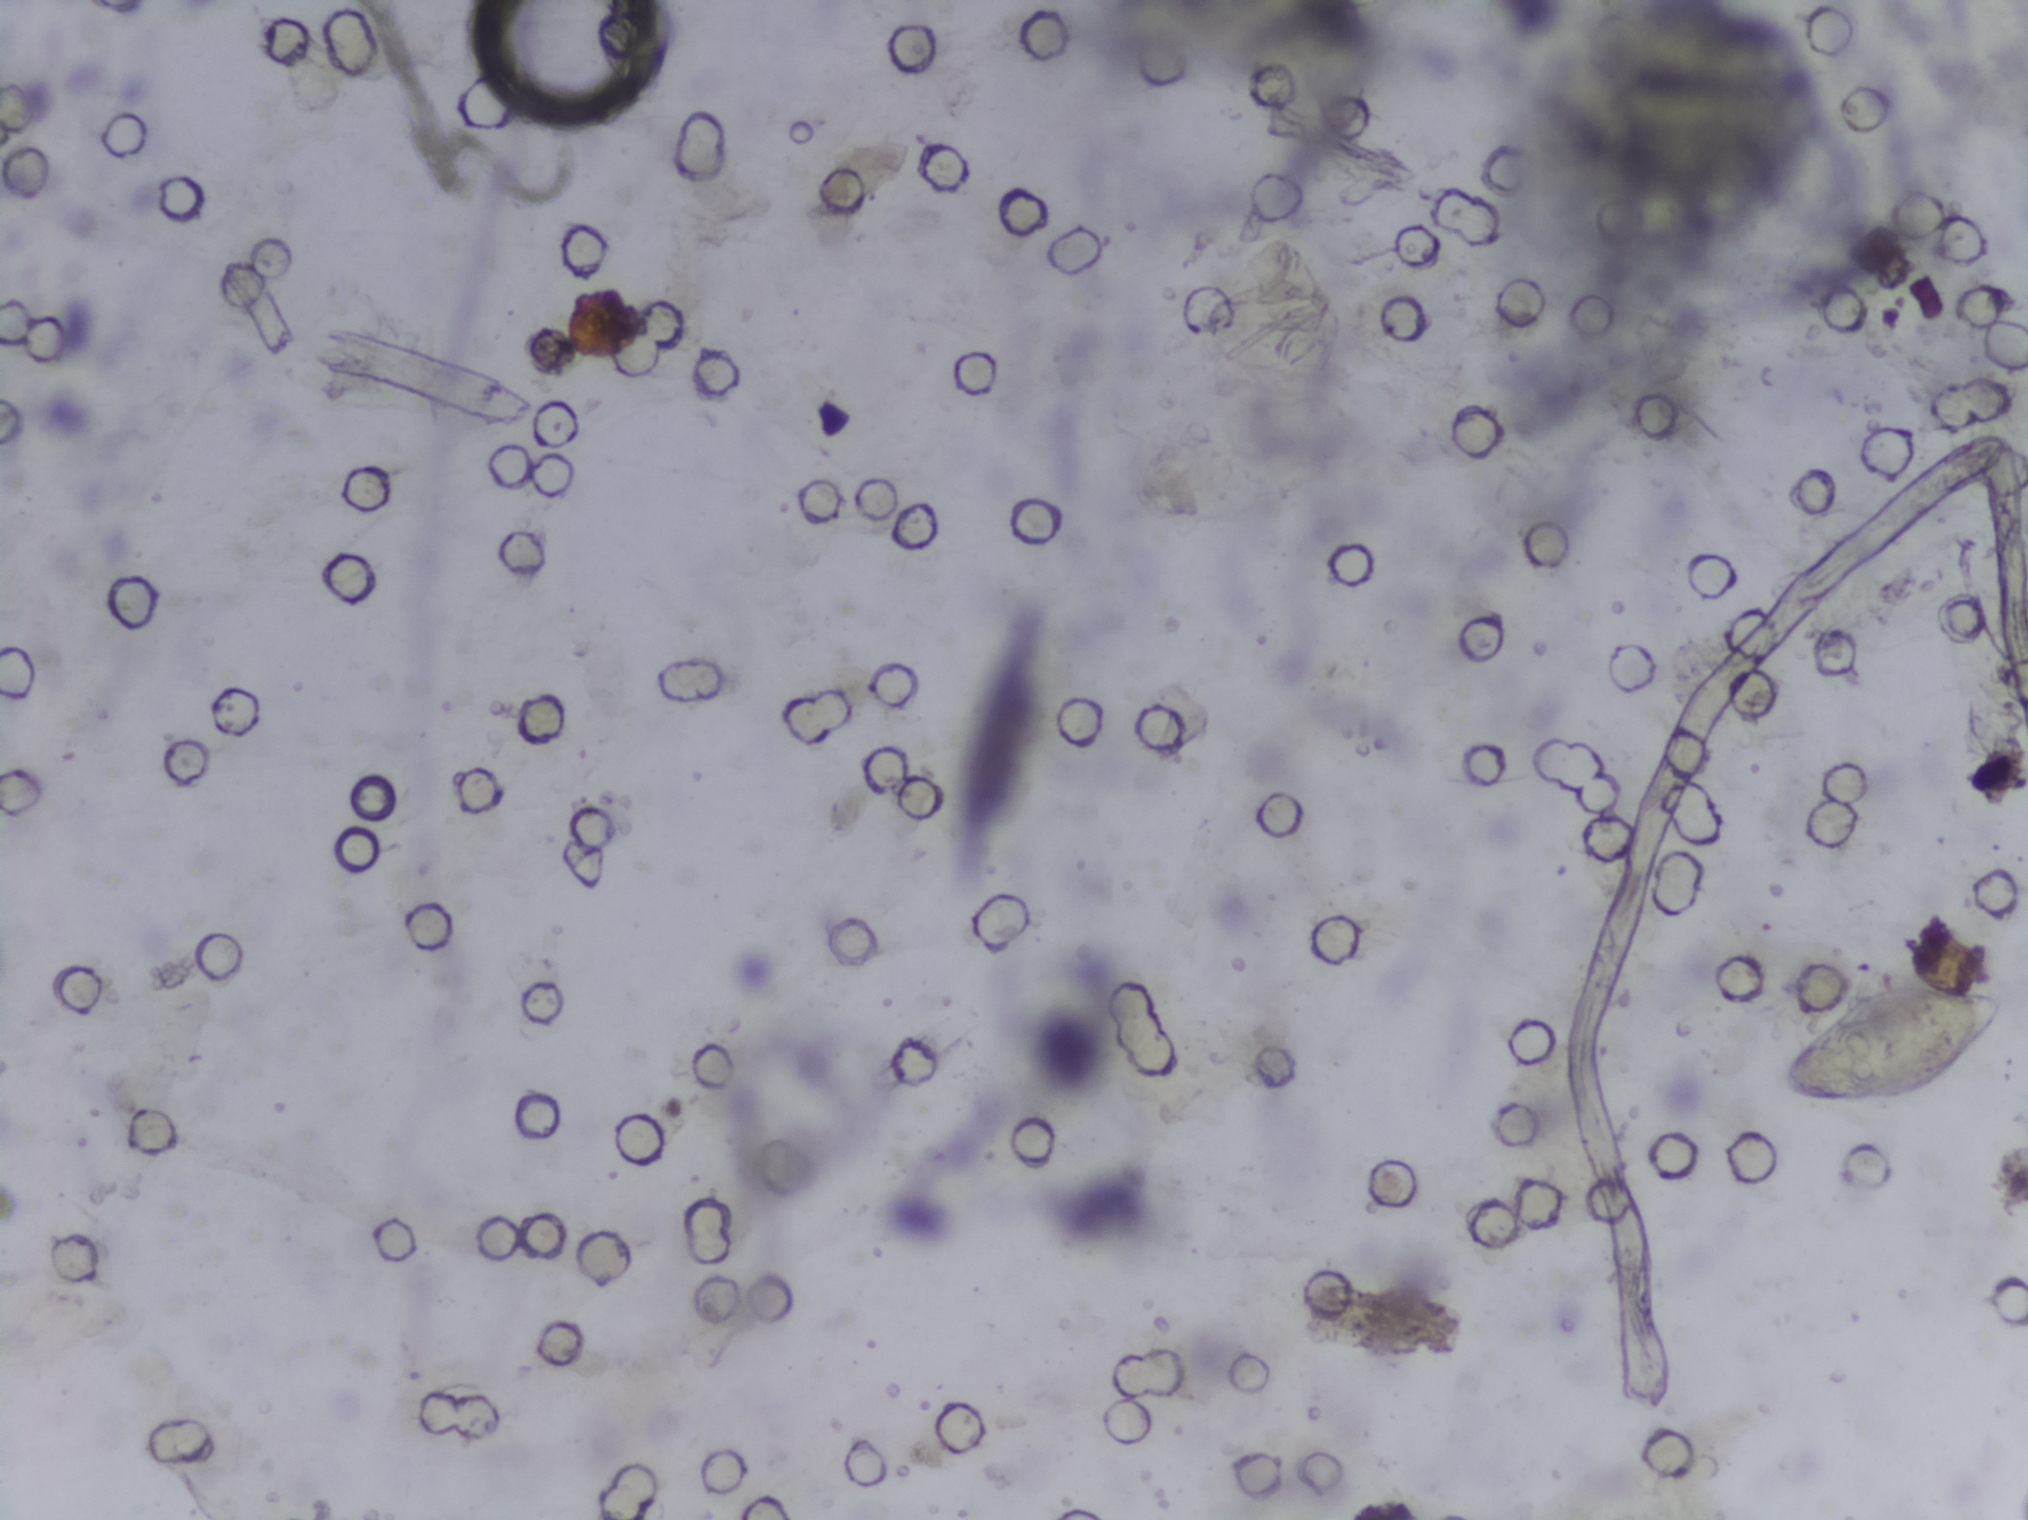
Photomicrograph of a urine filtration membrane, 4× objective.
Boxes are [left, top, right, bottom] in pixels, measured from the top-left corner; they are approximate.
Areas outlined as Schistosoma eggs: [1776, 981, 2013, 1104]. Eggs that touch can end up inside the same outlined area.